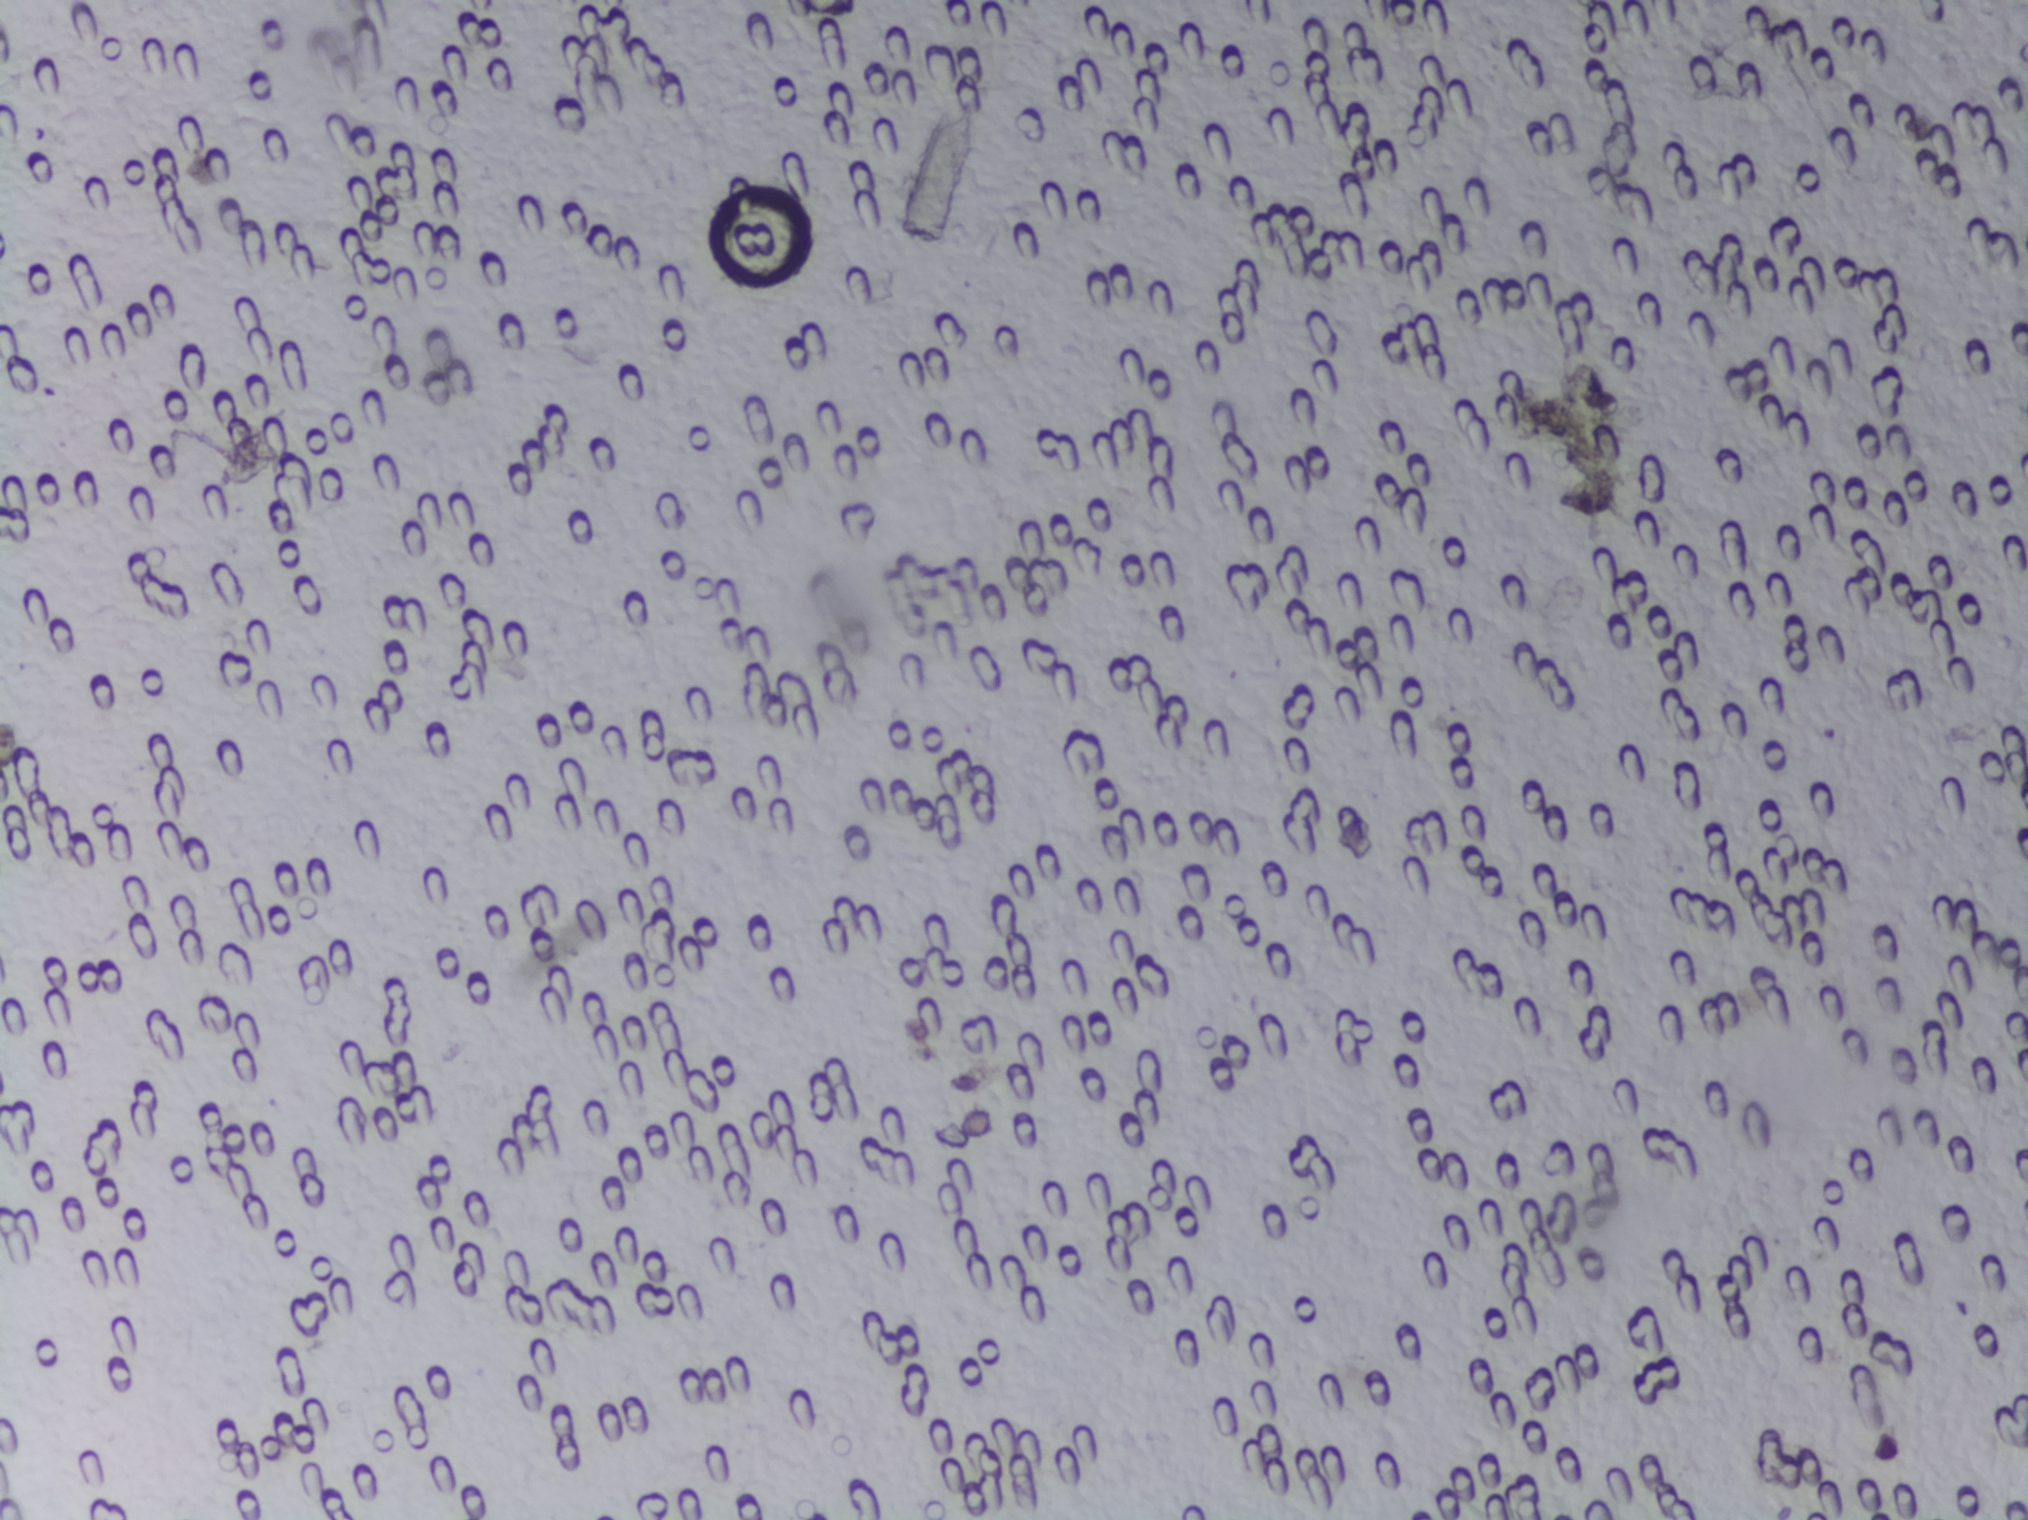
Photomicrograph of a urine filtration membrane, 4× objective.
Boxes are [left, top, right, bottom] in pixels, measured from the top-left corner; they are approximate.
The expert annotation marks no Schistosoma egg in this field of view.